Photomicrograph of a urine filtration membrane, 4× objective.
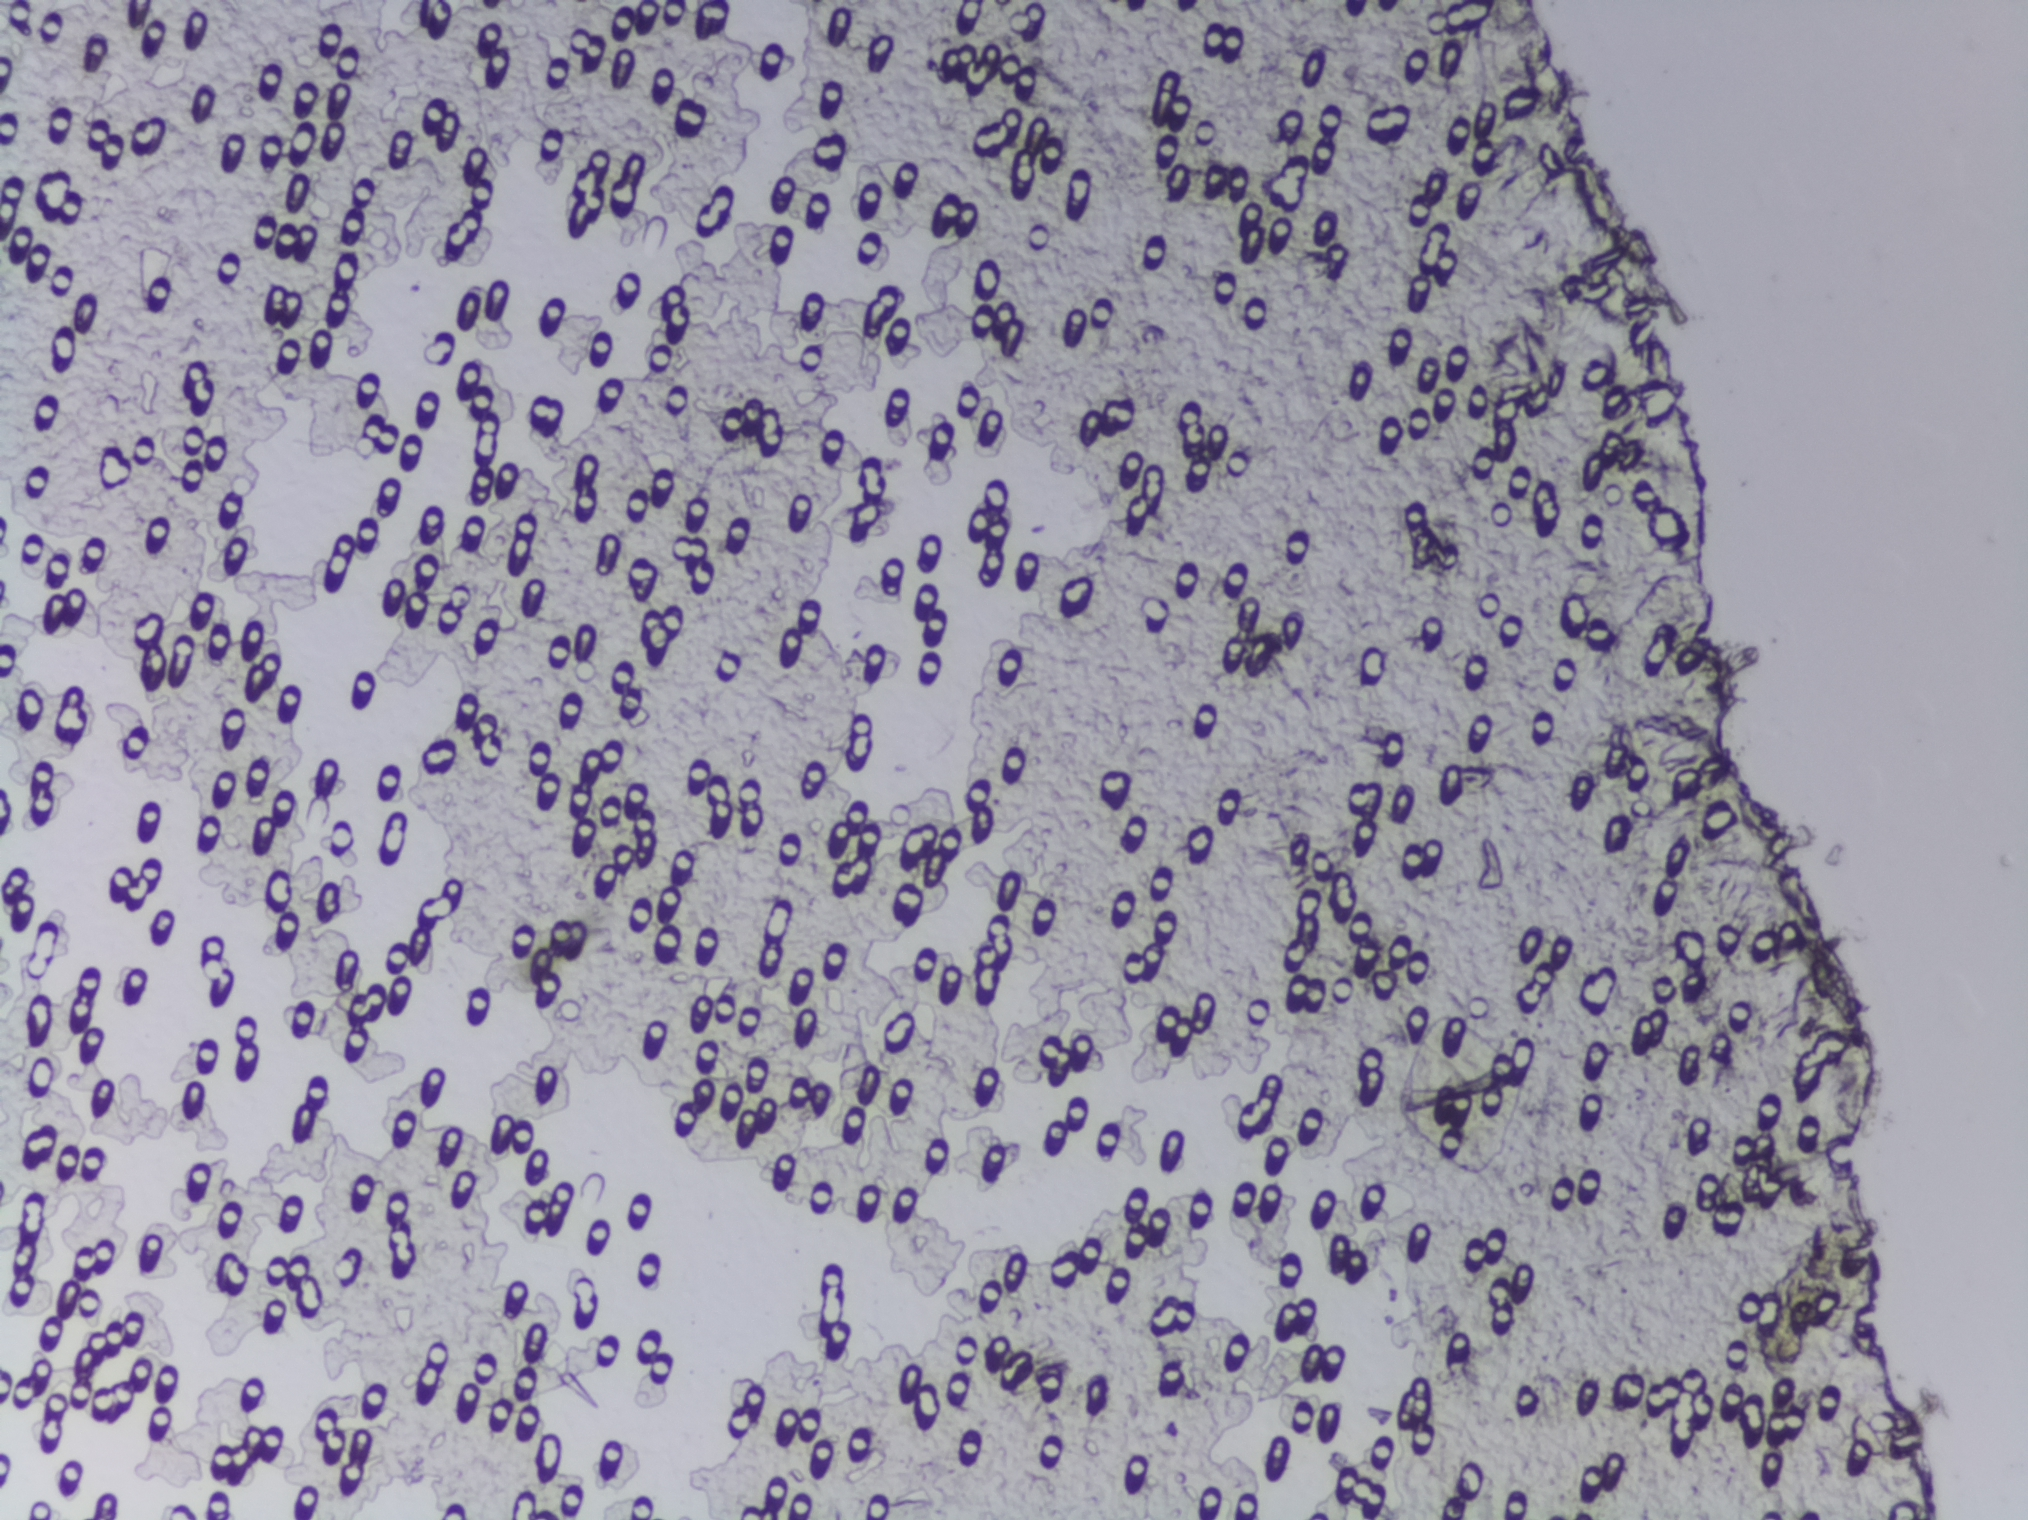
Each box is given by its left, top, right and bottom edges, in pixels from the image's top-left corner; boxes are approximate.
The expert annotation marks no Schistosoma egg in this field of view.